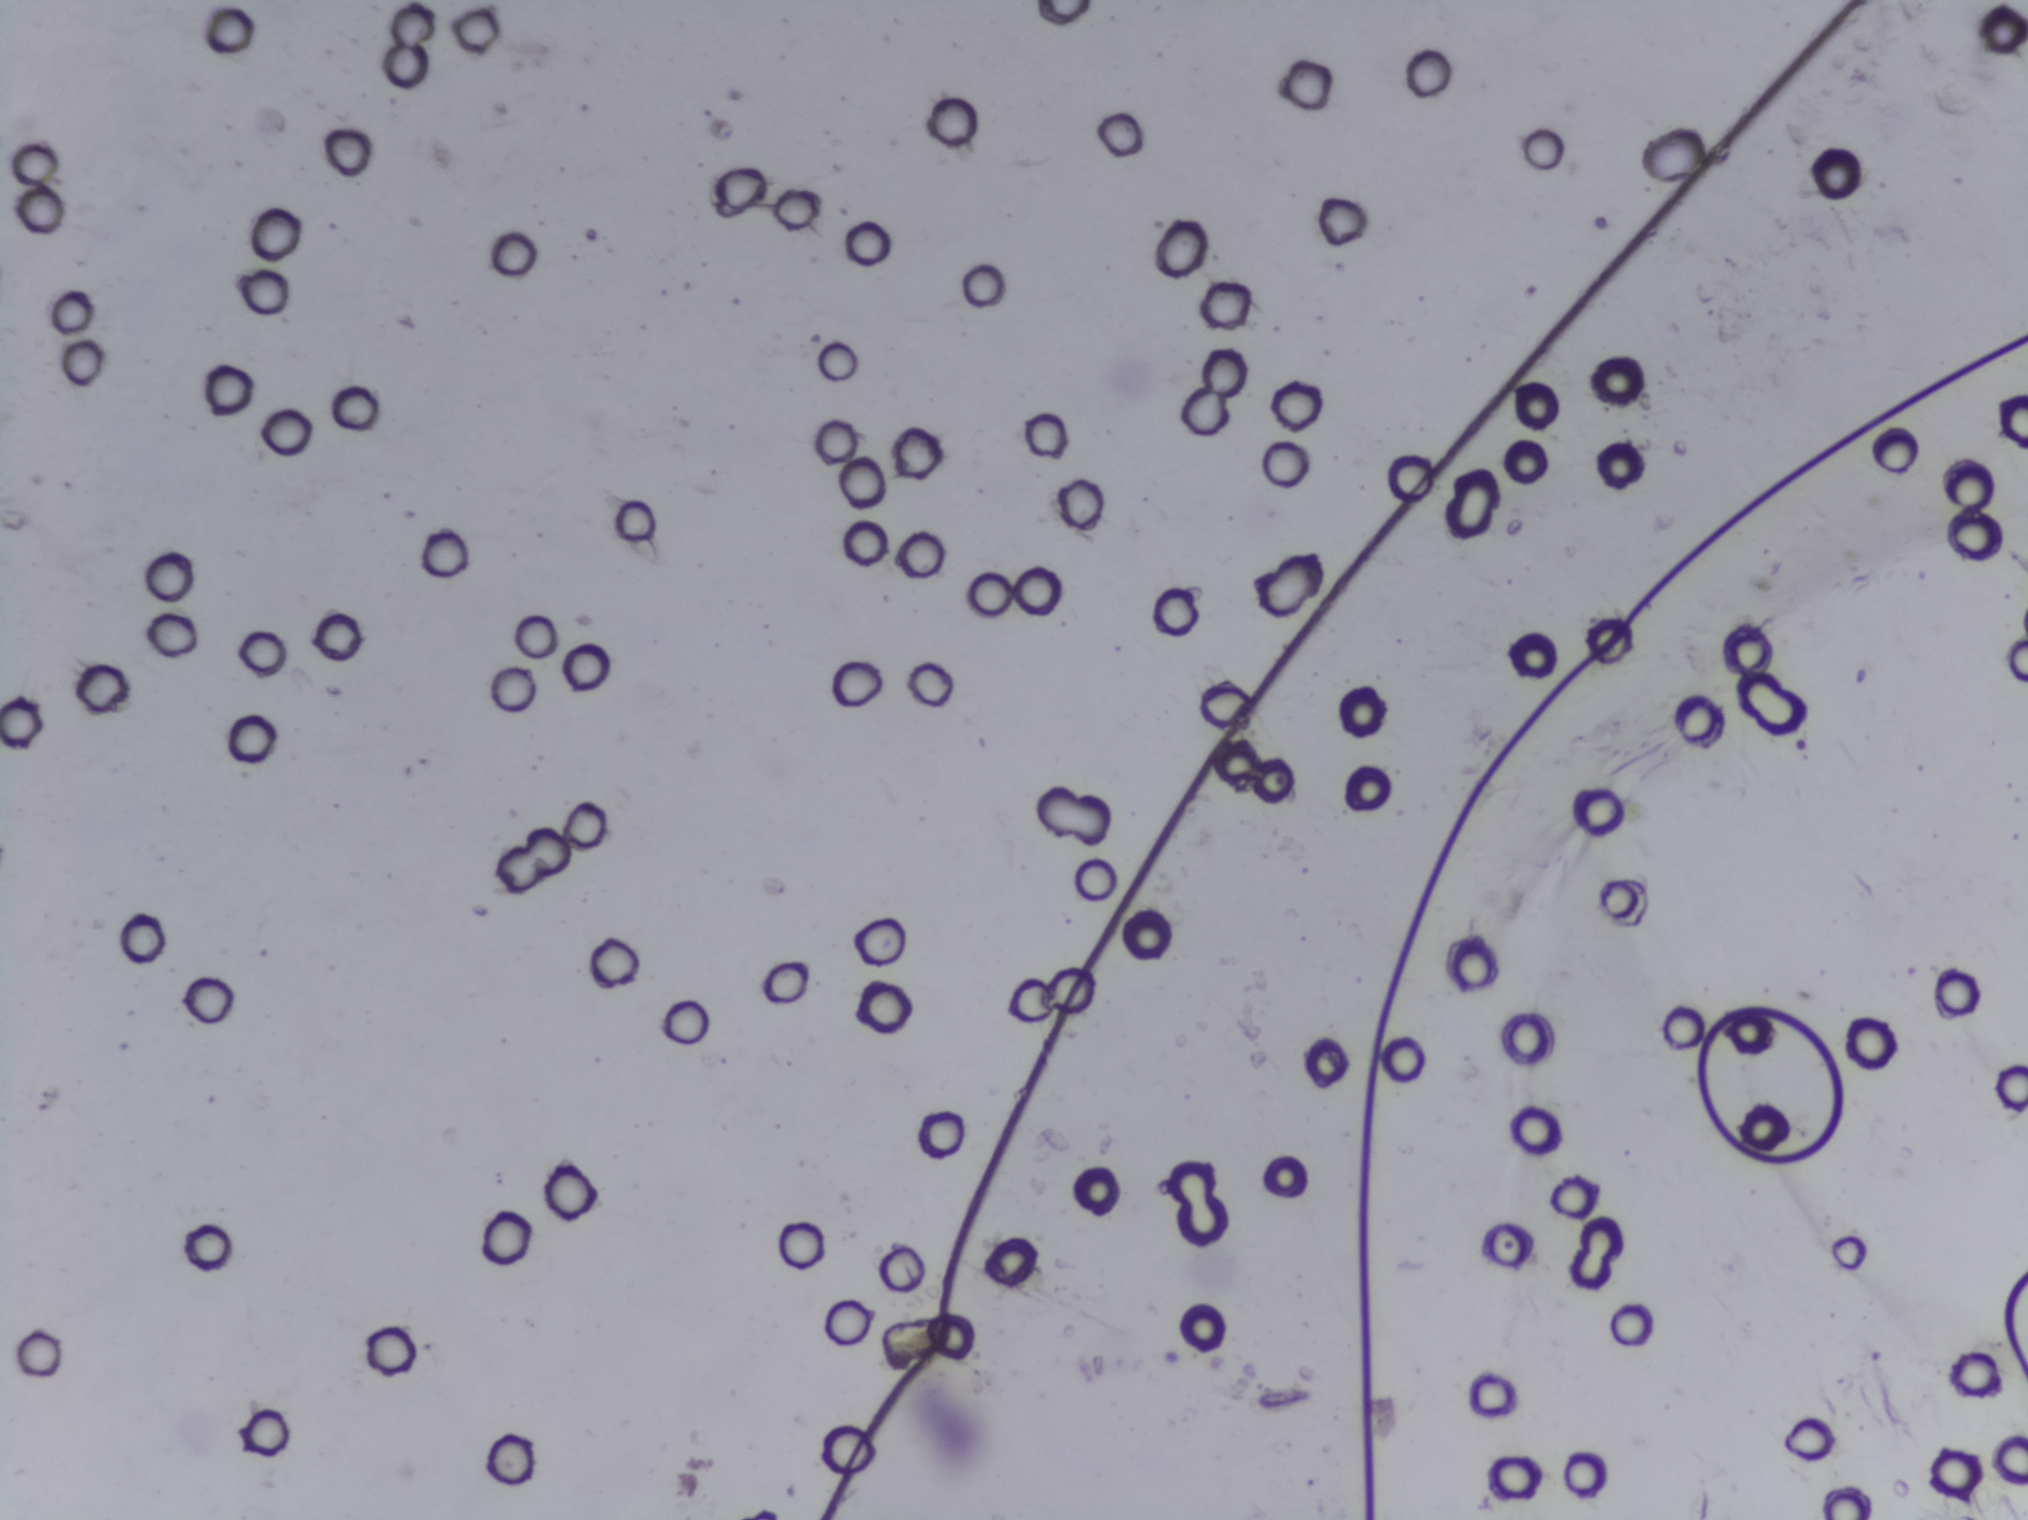
Microscope photograph (4× objective) of a membrane that a urine sample was filtered through.
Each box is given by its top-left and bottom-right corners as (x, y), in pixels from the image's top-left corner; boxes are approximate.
The expert annotation outlines no Schistosoma egg in this image.